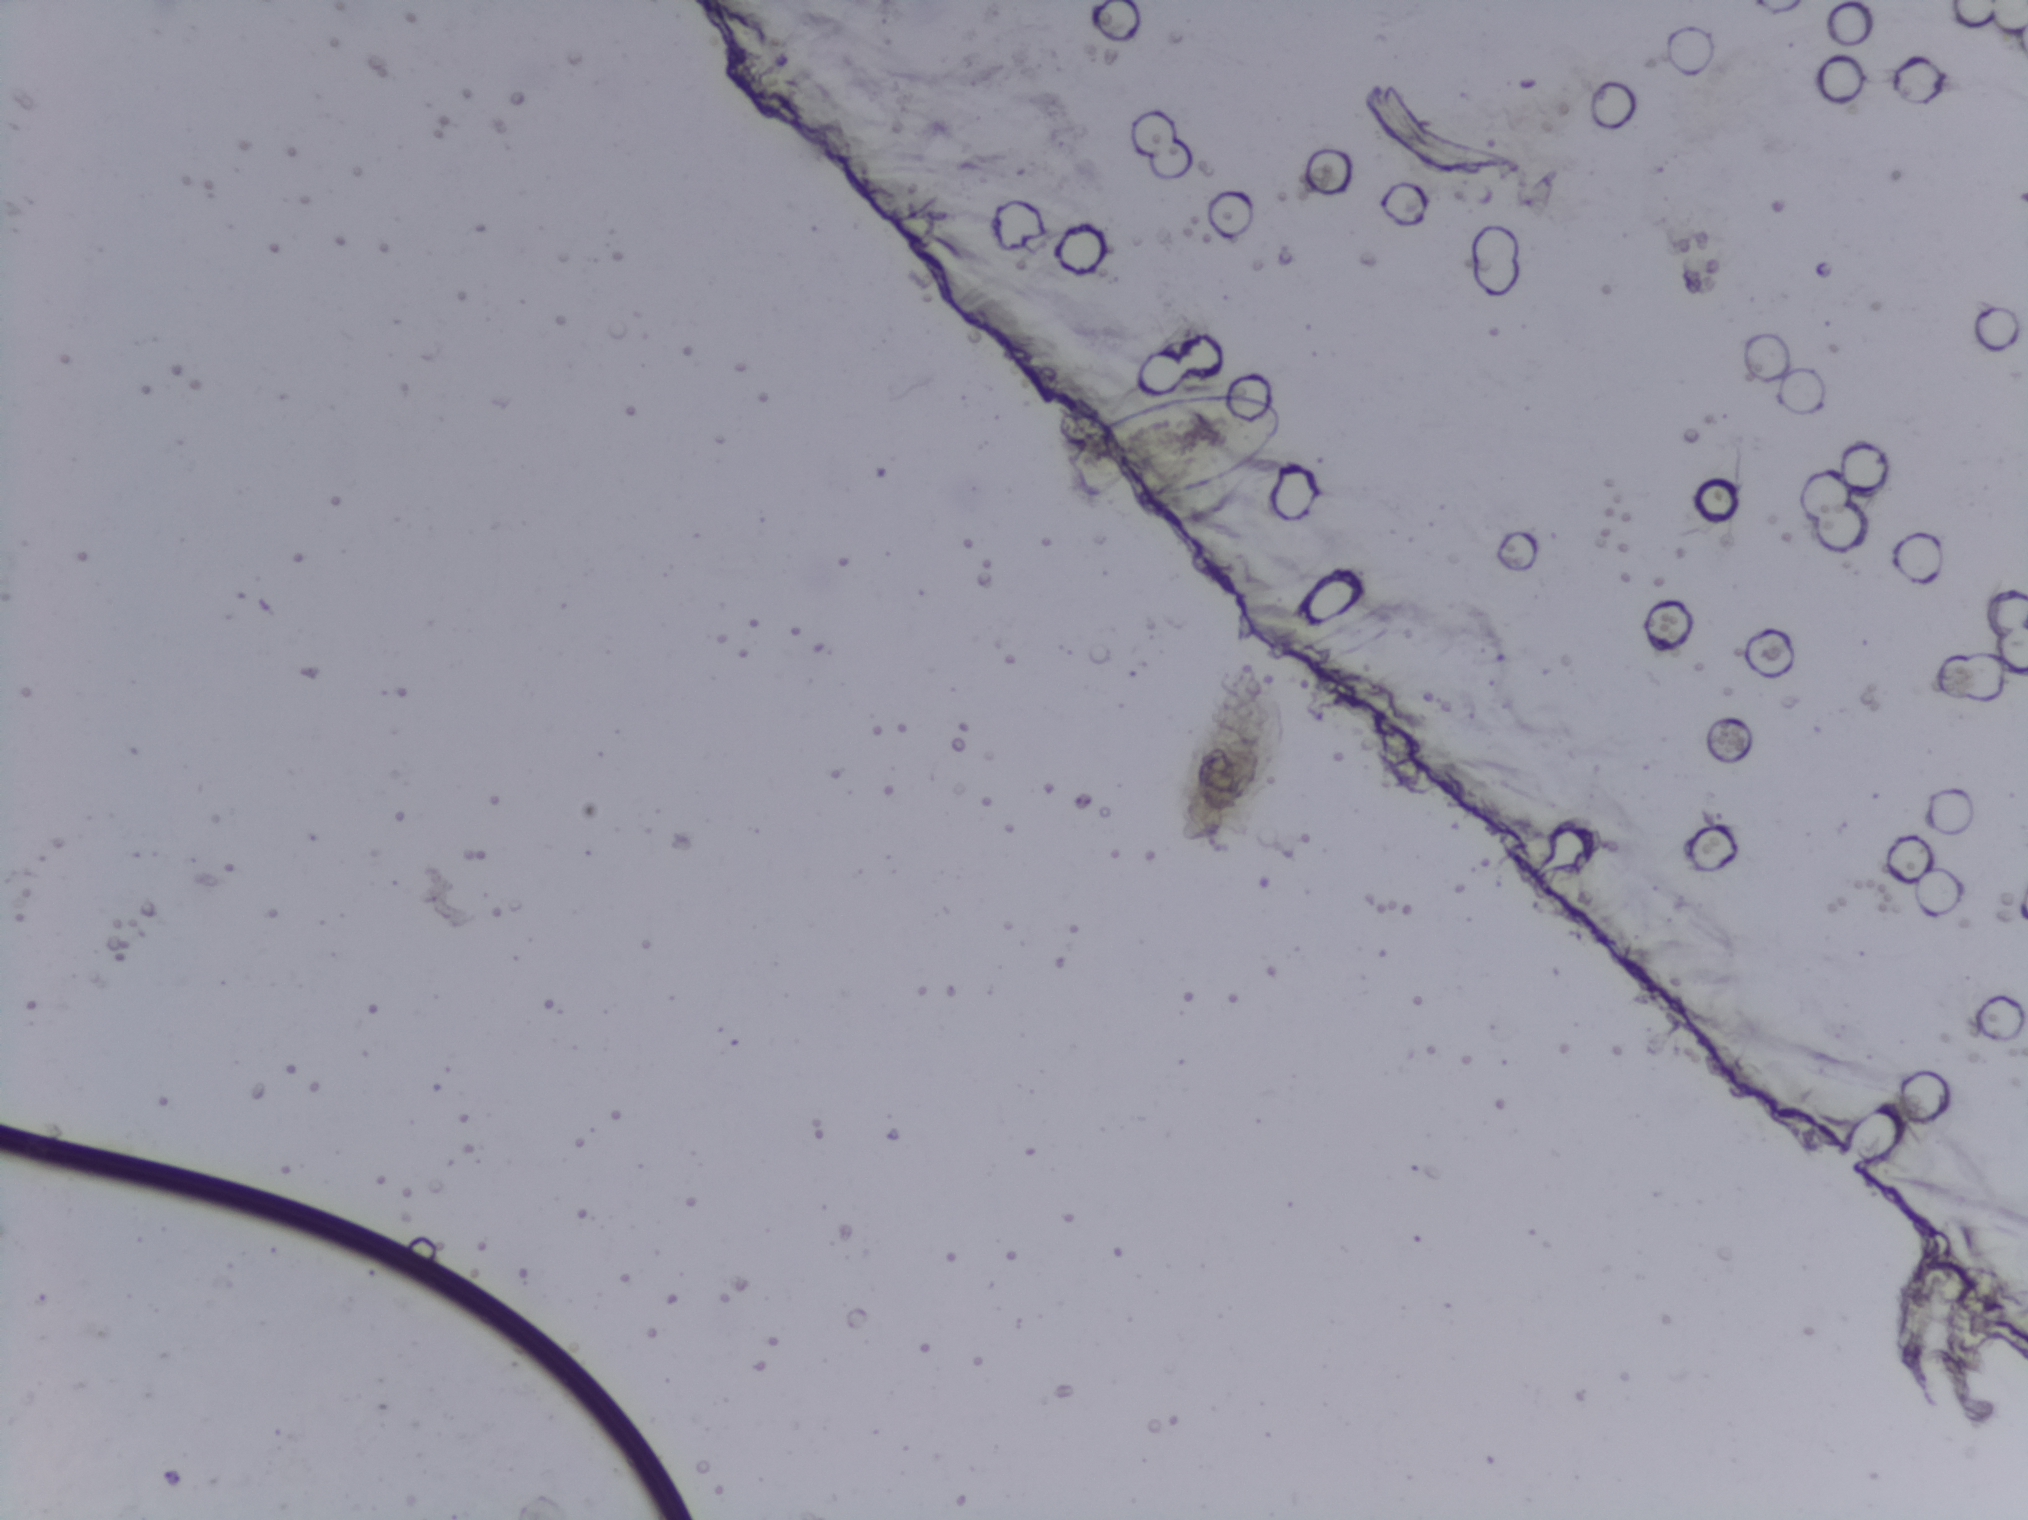
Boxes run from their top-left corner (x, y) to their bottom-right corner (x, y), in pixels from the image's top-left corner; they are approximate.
One area of this image is outlined as Schistosoma eggs: (1046, 380) to (1295, 514). An outlined area can hold more than one egg. A marked egg may occasionally be S. mansoni rather than S. haematobium.
Photomicrograph of a urine filtration membrane, 4× objective.